Urine filtration membrane under a 4× objective, photographed by an automated digital microscope.
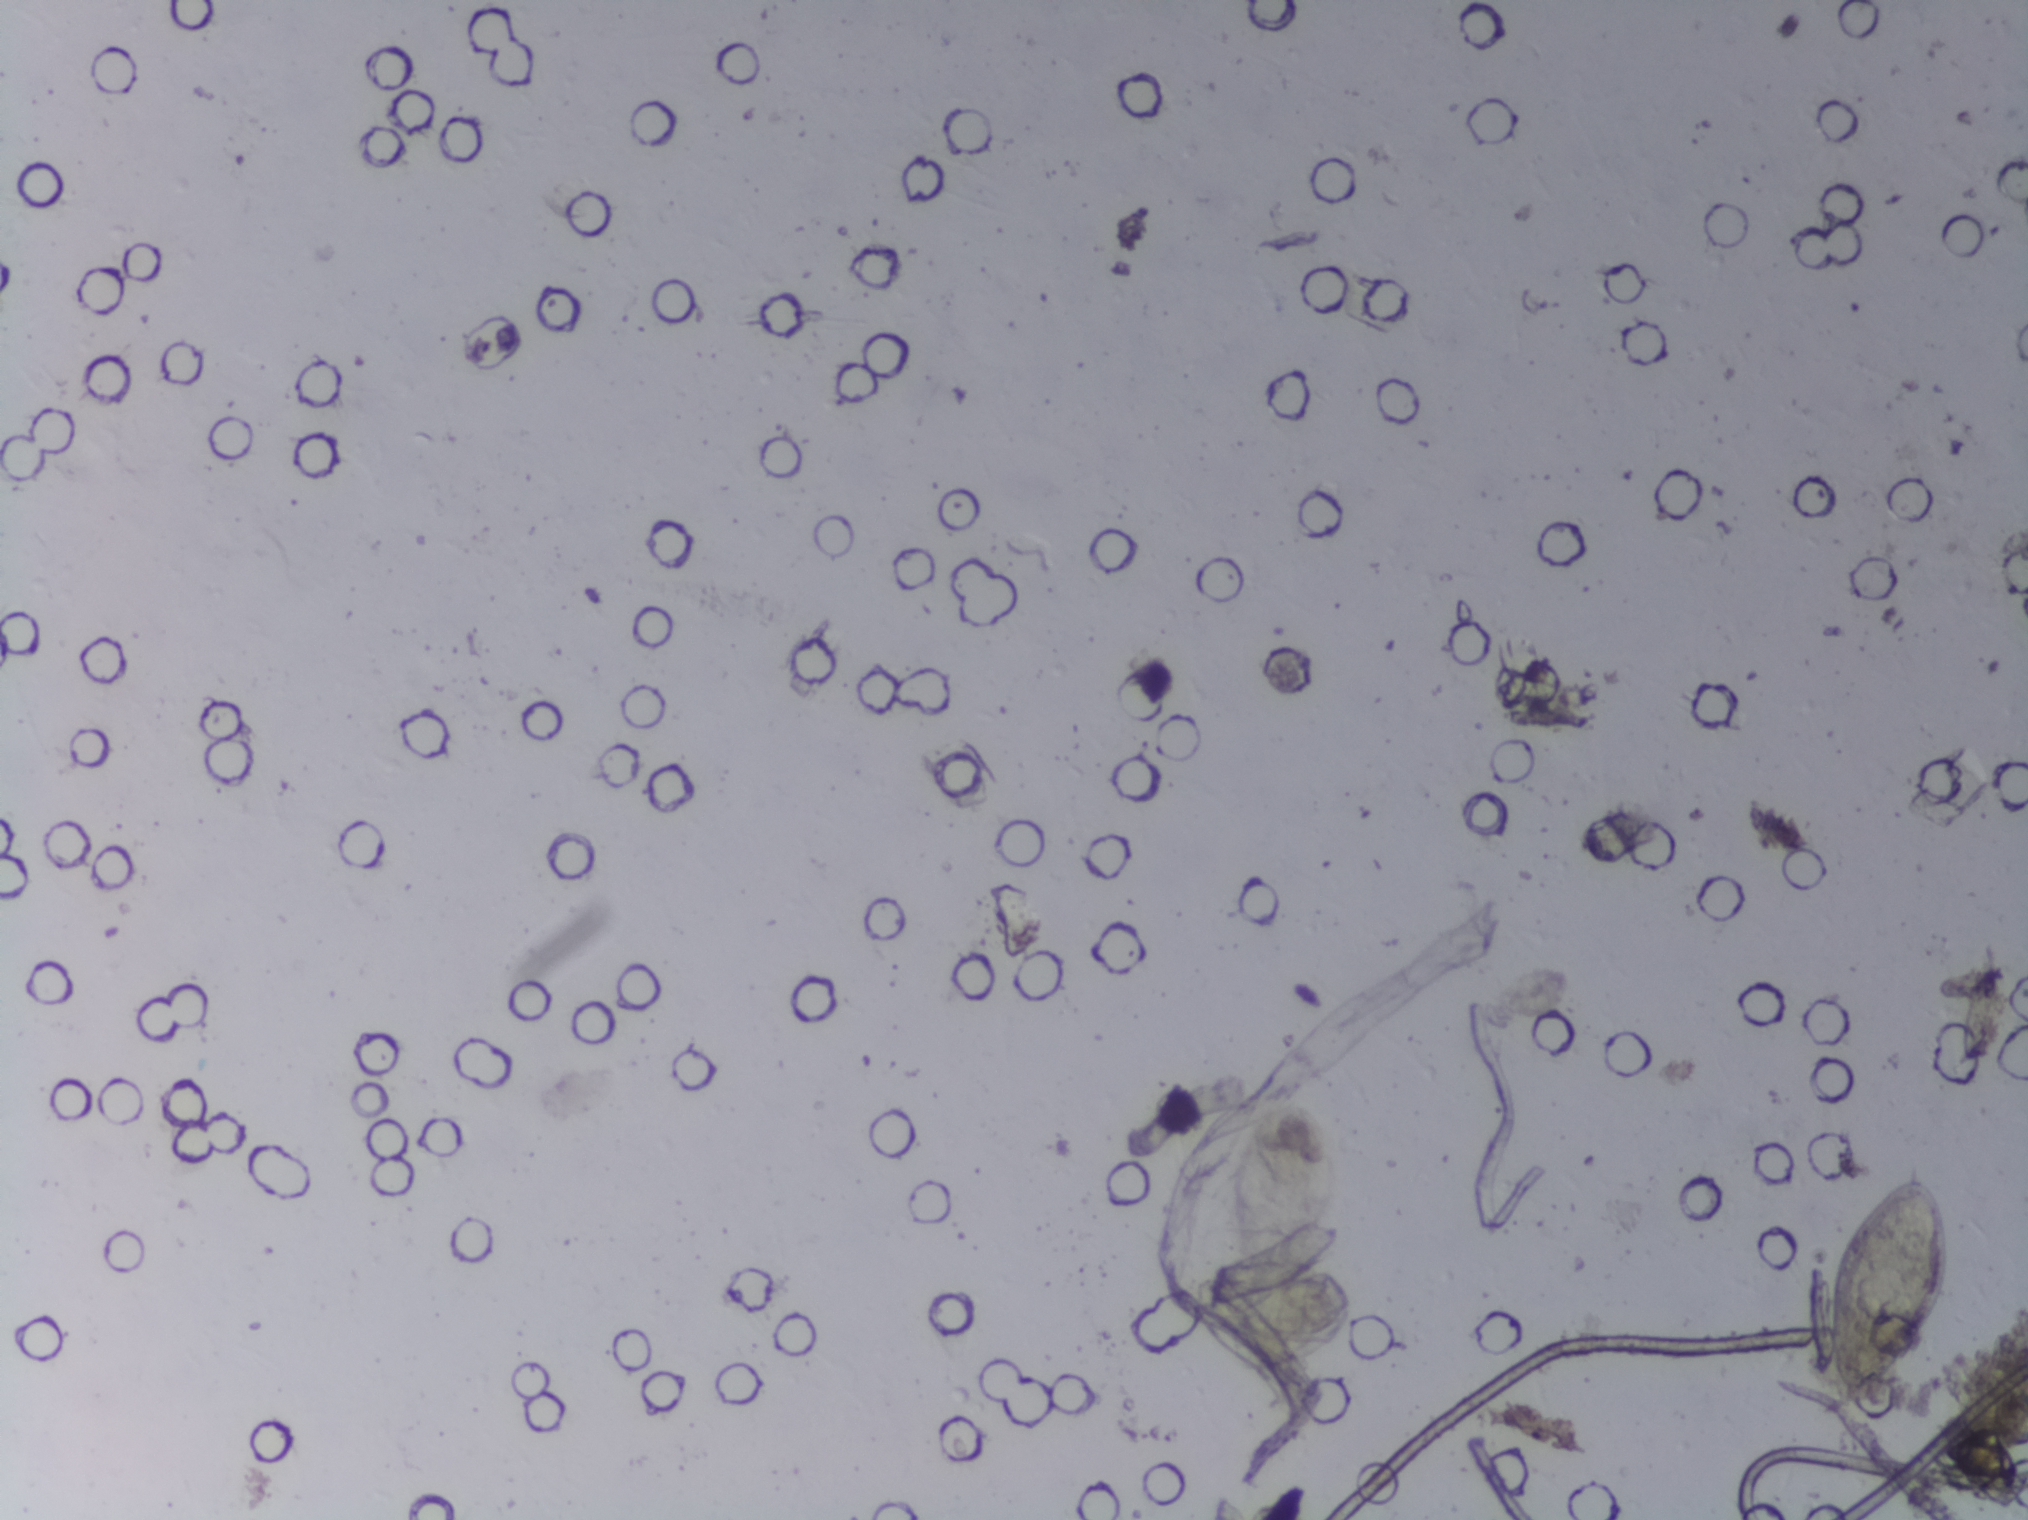
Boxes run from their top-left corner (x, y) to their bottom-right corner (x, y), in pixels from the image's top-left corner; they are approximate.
Schistosoma eggs are outlined in one area of this image: (1824, 1166) to (1948, 1402). Eggs that touch can end up inside the same outlined area.